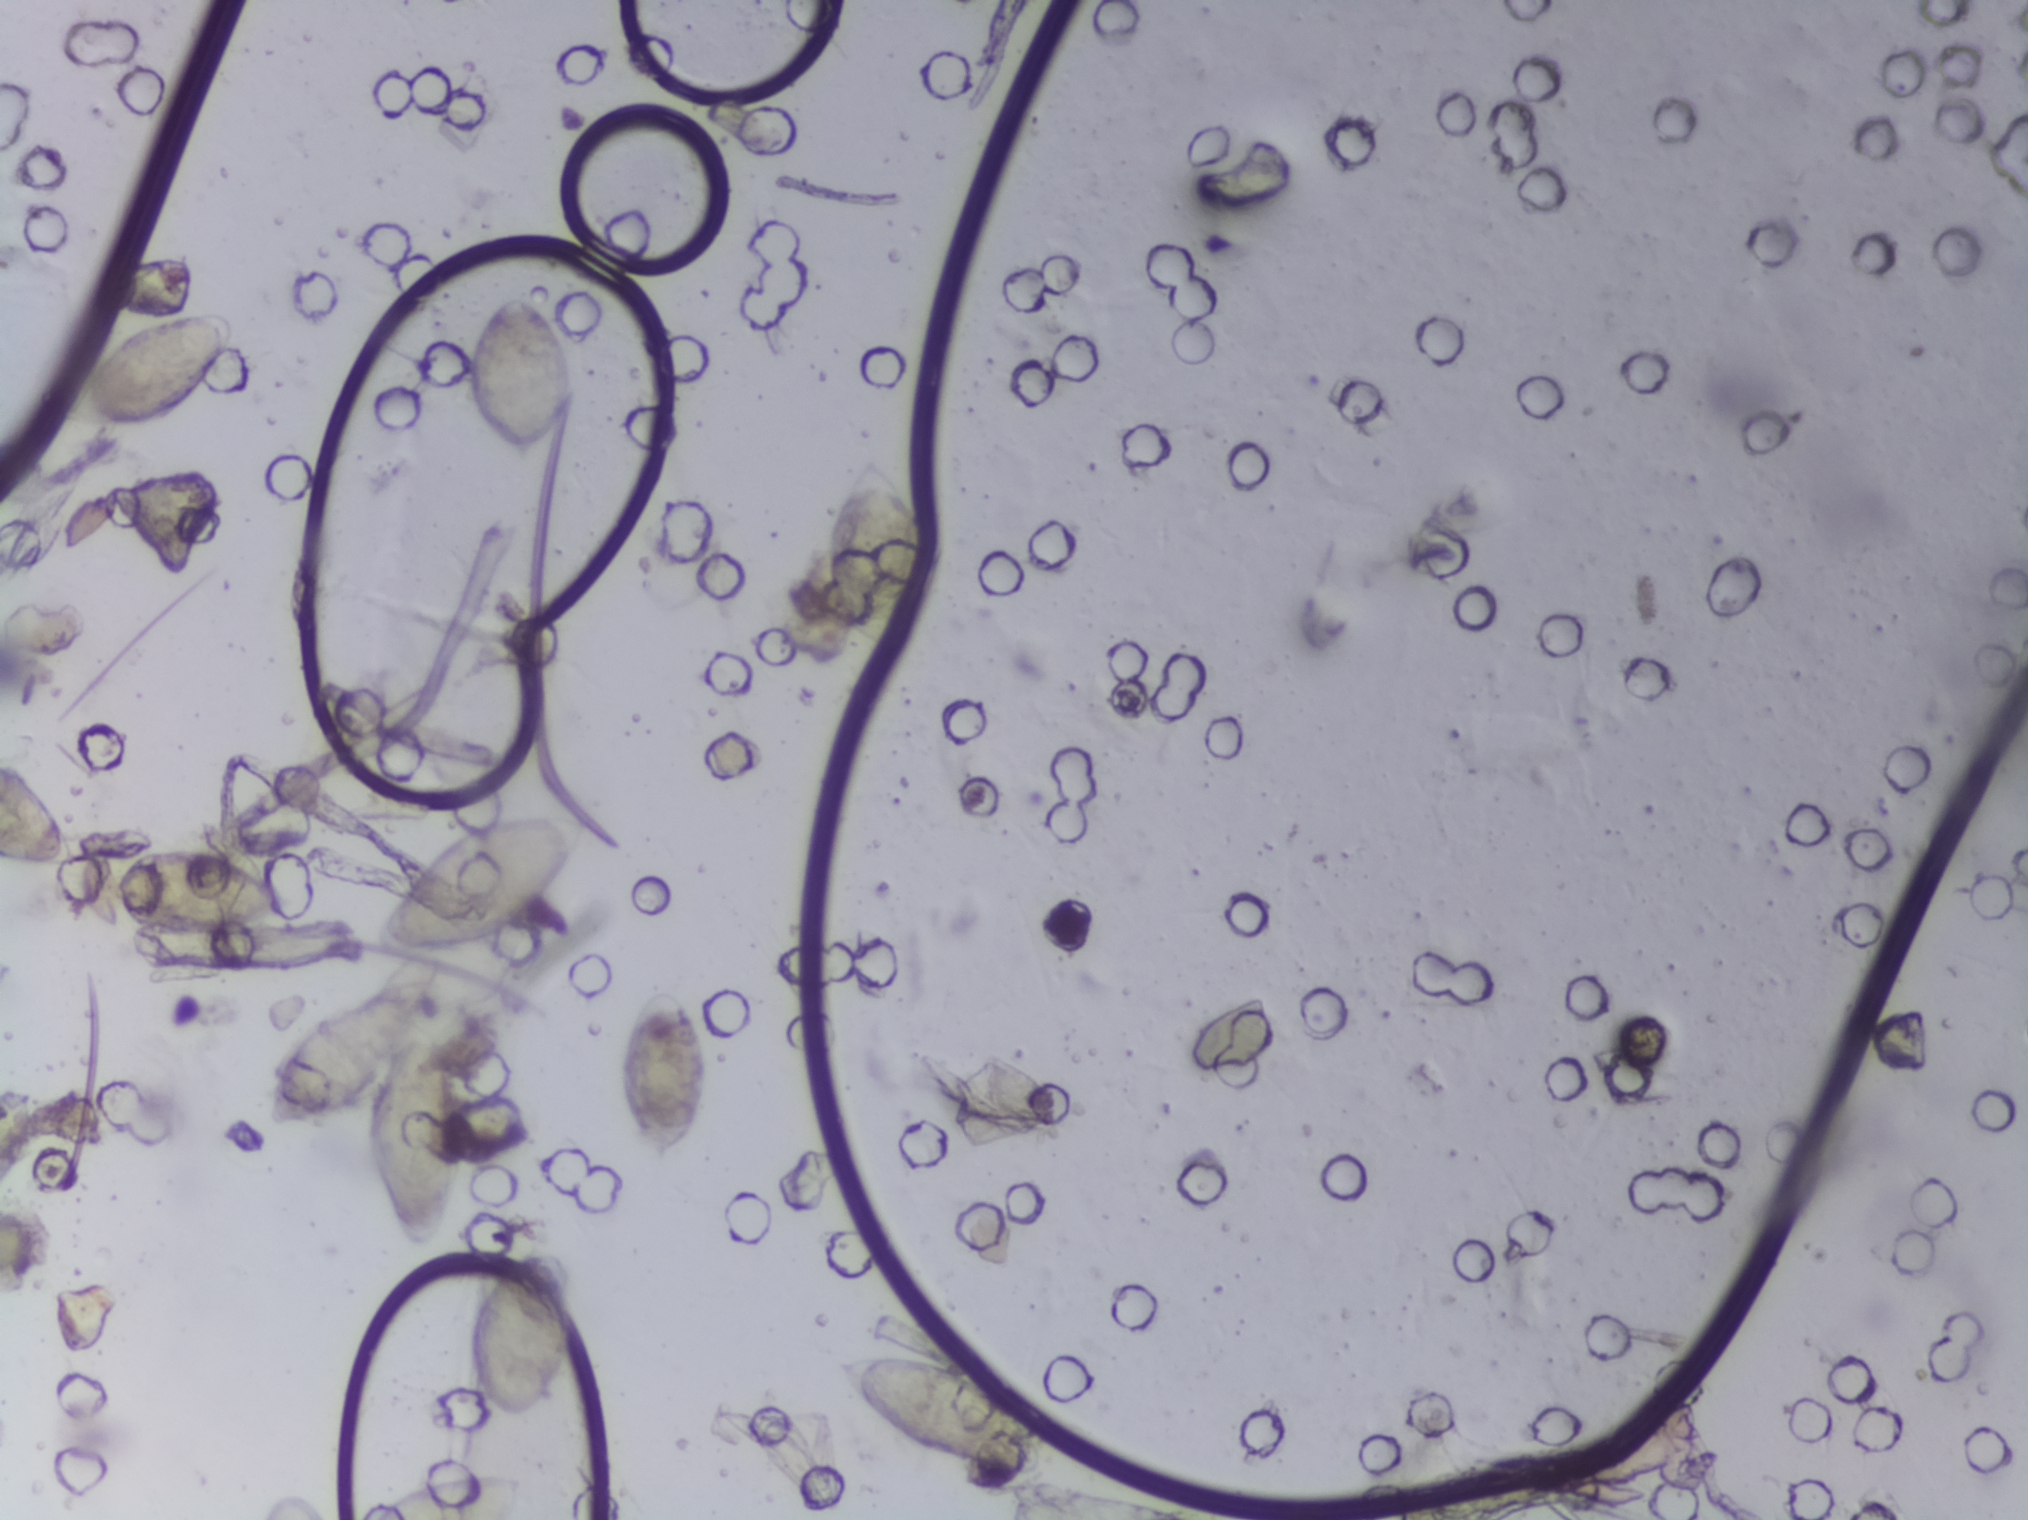
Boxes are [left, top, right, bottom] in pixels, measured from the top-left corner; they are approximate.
The expert annotation outlines Schistosoma eggs at [0, 745, 78, 881] (reaching the left edge of the frame); [54, 309, 233, 429]; [97, 844, 298, 941]; [259, 978, 464, 1249]; [371, 1468, 533, 1519] (reaching the bottom edge of the frame); [374, 807, 596, 957]; [462, 1242, 576, 1425]; [465, 285, 576, 471]; [615, 983, 708, 1171]; [822, 452, 939, 671]; [832, 1353, 1056, 1480]. Eggs that touch can end up inside the same outlined area.
Photomicrograph of a urine filtration membrane, 4× objective.